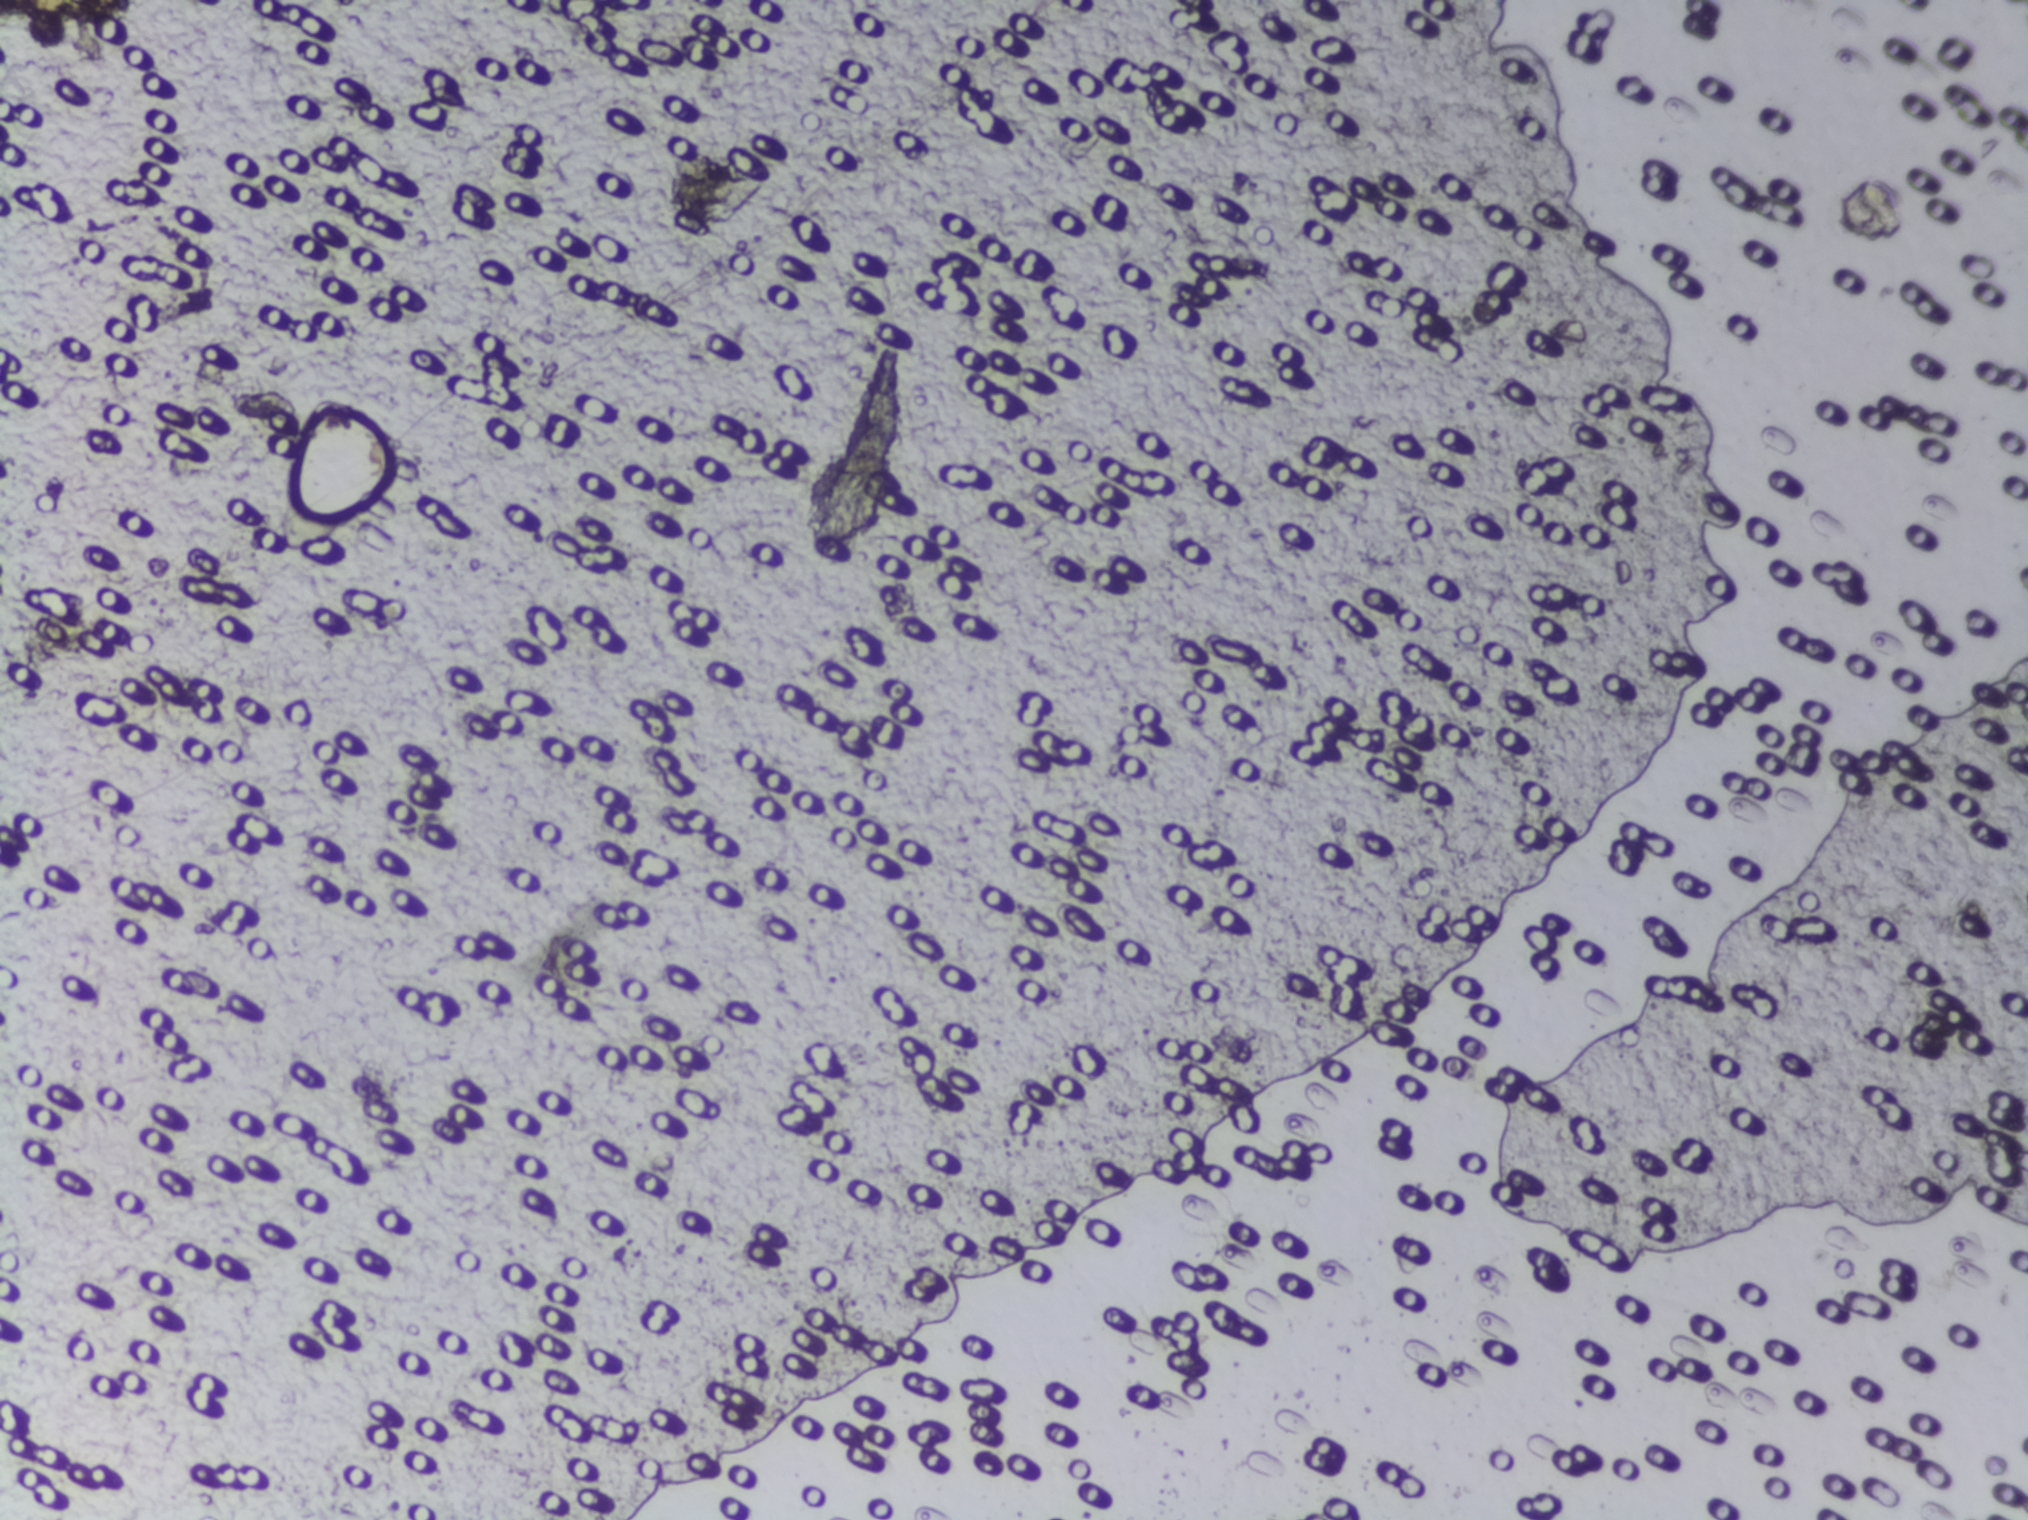
Urine filter membrane photographed through a 4× microscope objective. The field of view is about 1.5 mm × 1.1 mm.
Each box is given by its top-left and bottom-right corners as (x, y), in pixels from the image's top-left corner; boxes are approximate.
No area of this image was outlined as a Schistosoma egg.